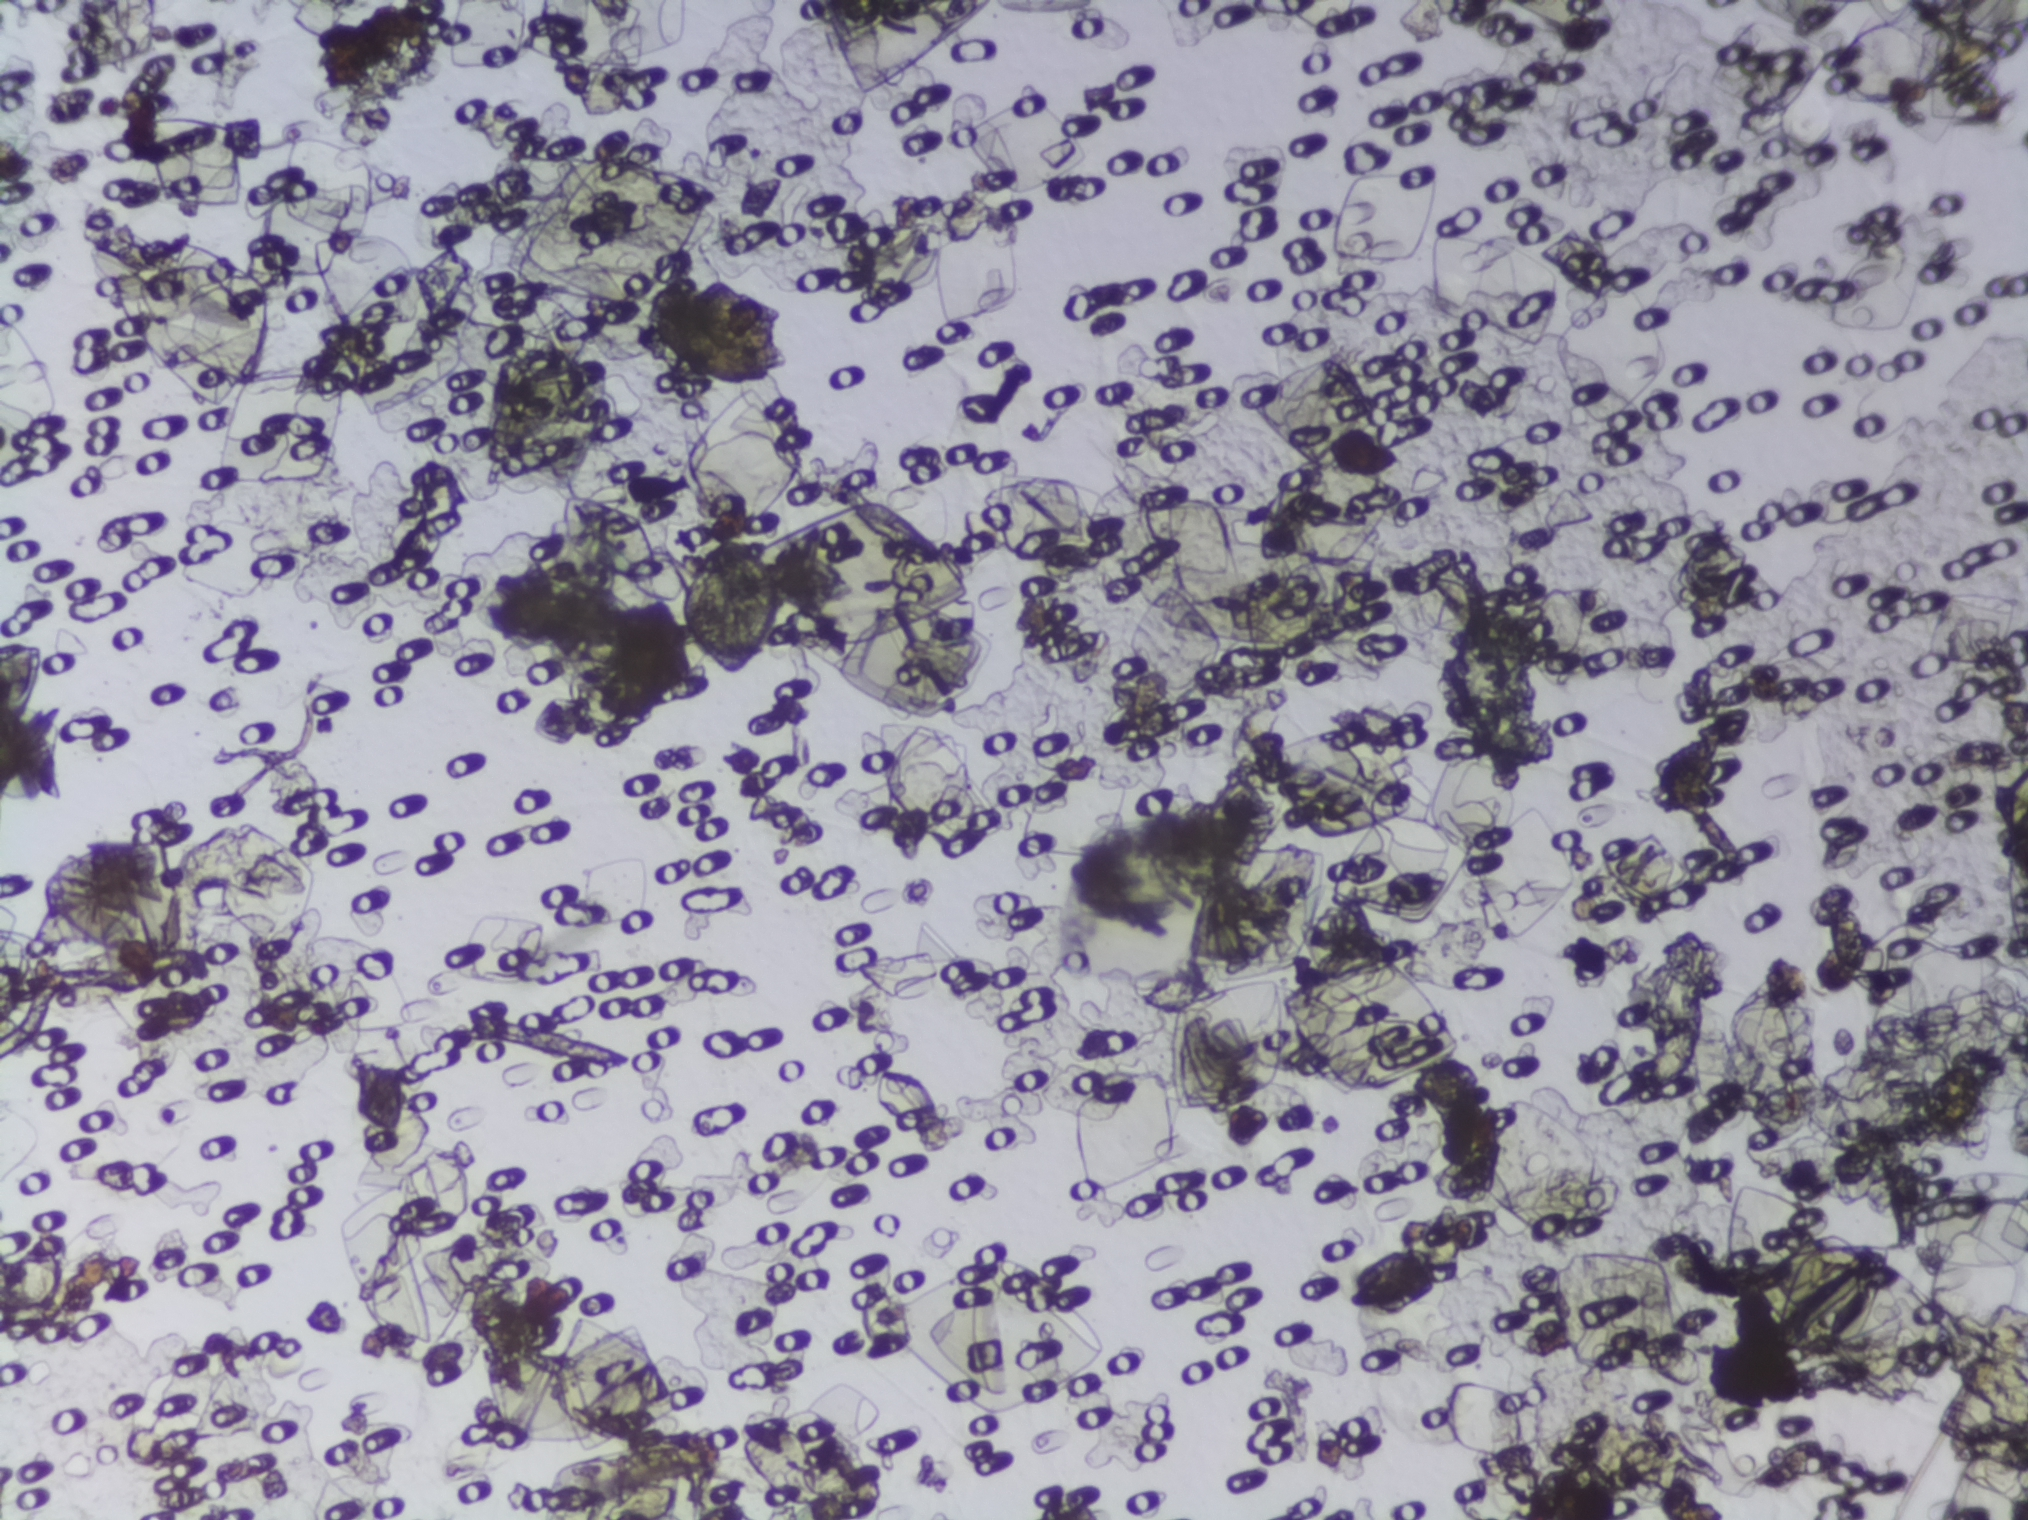
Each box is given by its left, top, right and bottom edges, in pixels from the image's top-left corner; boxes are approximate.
Schistosoma eggs are outlined in the expert annotation at (left=1343, top=1244, right=1435, bottom=1312). The marked pixels themselves, not the box around them, cover about 0.2% of the image. An outlined area can hold more than one egg.
Photograph from an automated digital microscope: urine filter membrane, 4× objective.